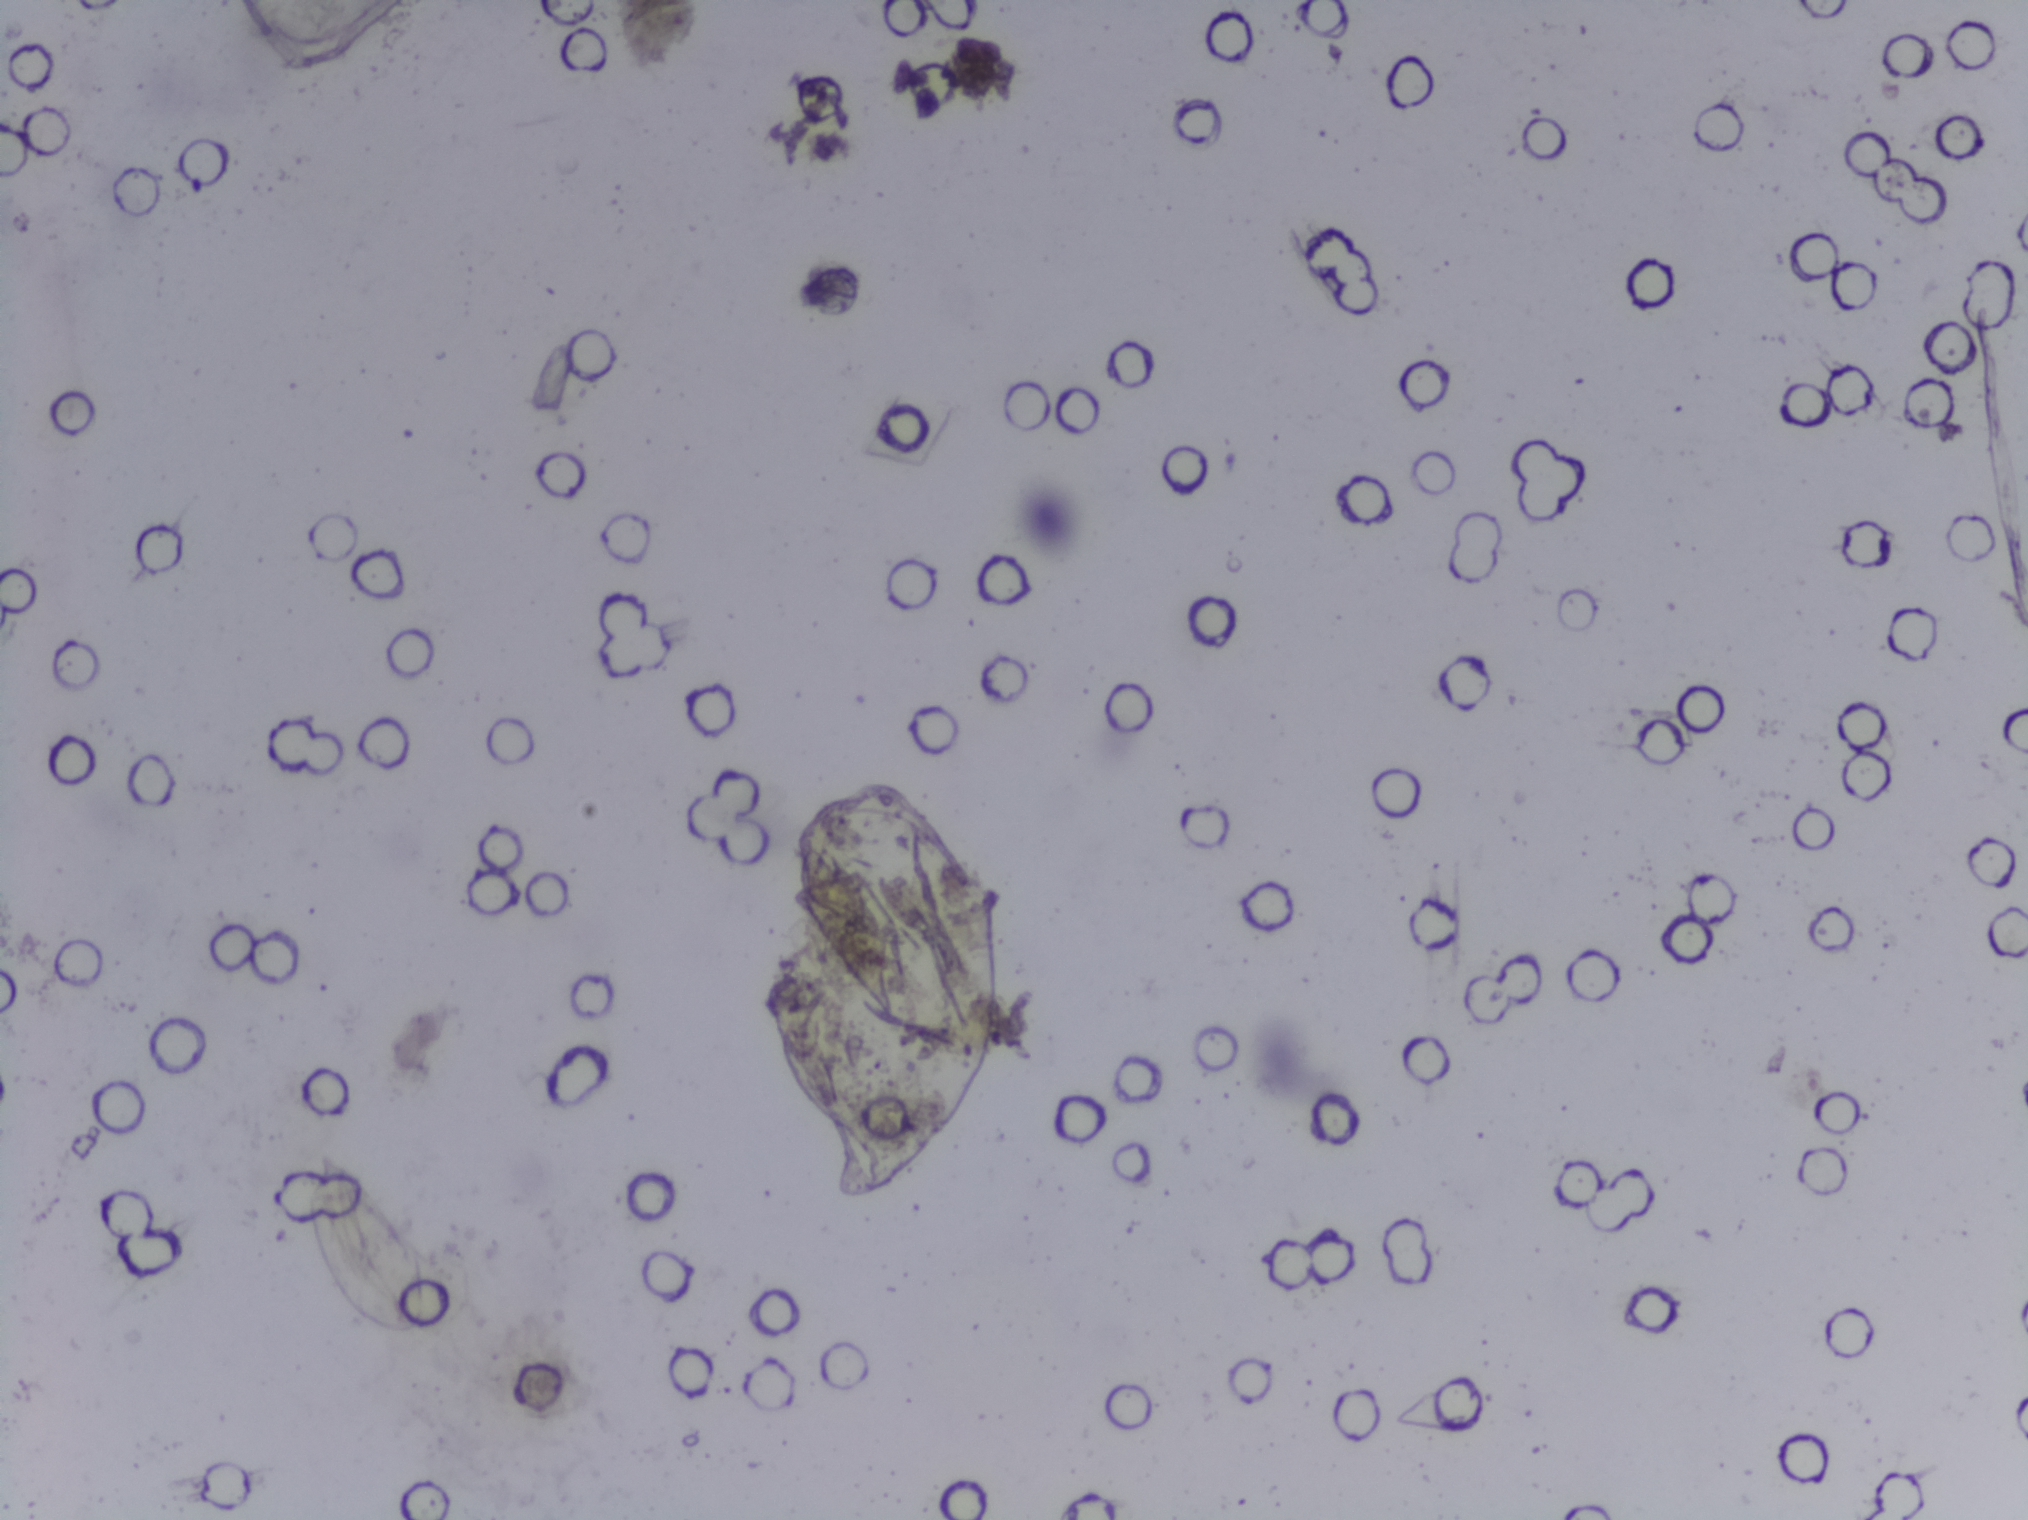
Photograph from an automated digital microscope: urine filter membrane, 4× objective.
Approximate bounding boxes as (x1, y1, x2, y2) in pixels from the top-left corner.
Schistosoma eggs are outlined in the expert annotation at (306, 1148, 428, 1337). An outlined area can hold more than one egg.